Urine filtration membrane under a 4× objective, photographed by an automated digital microscope.
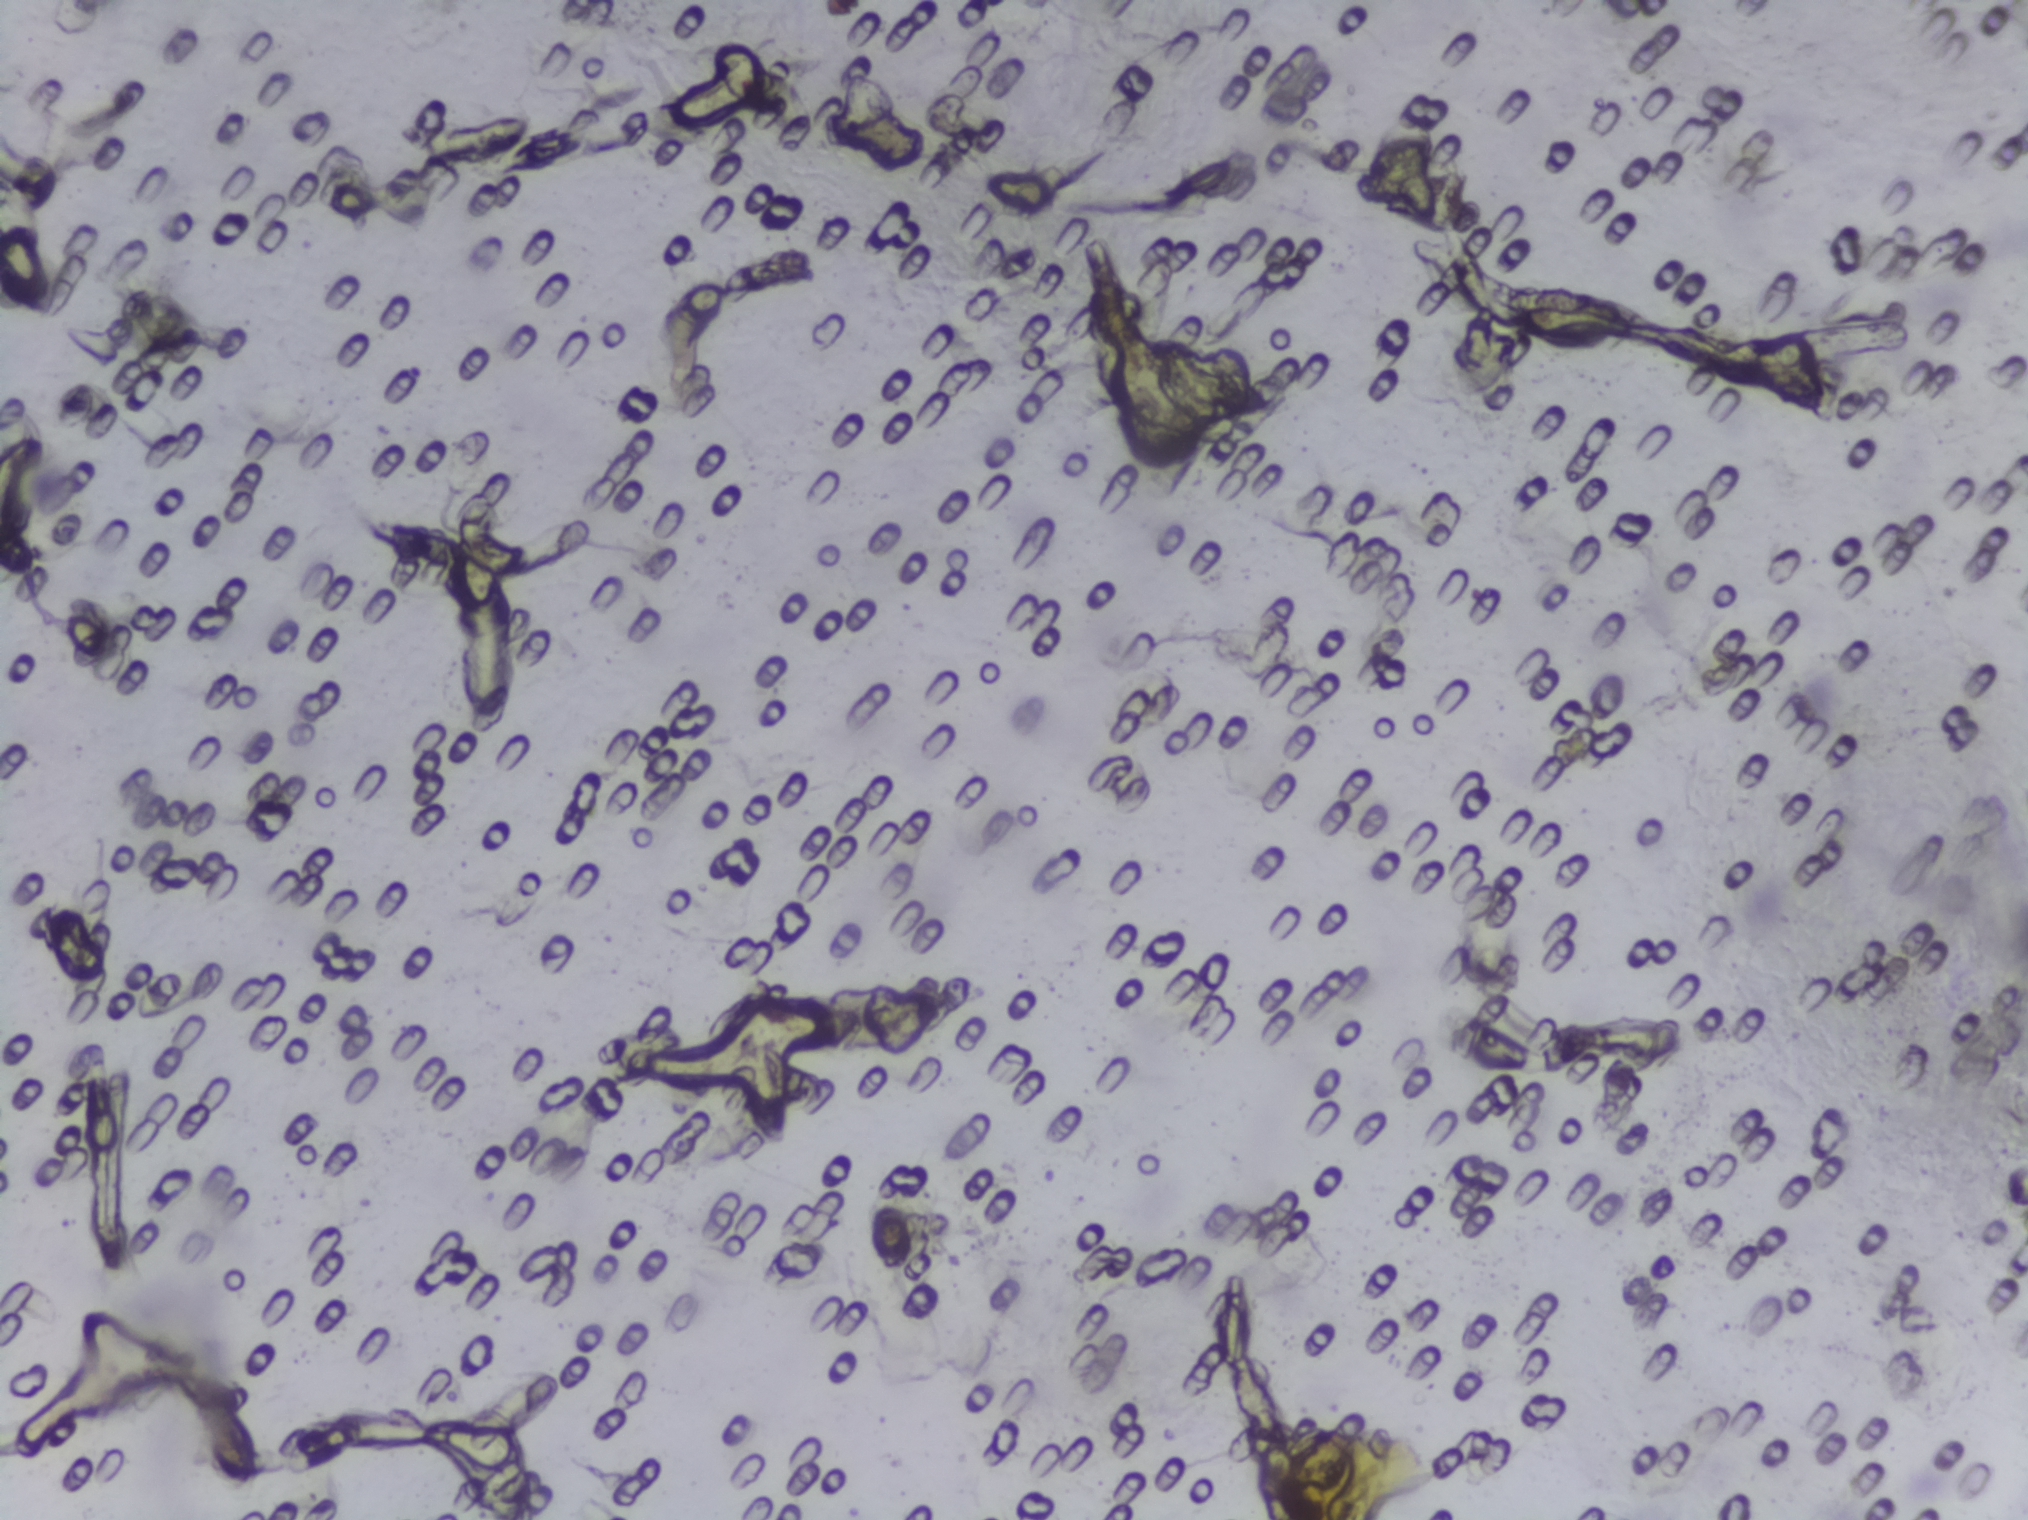
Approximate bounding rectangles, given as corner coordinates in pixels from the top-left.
The expert annotation marks no Schistosoma egg in this field of view.